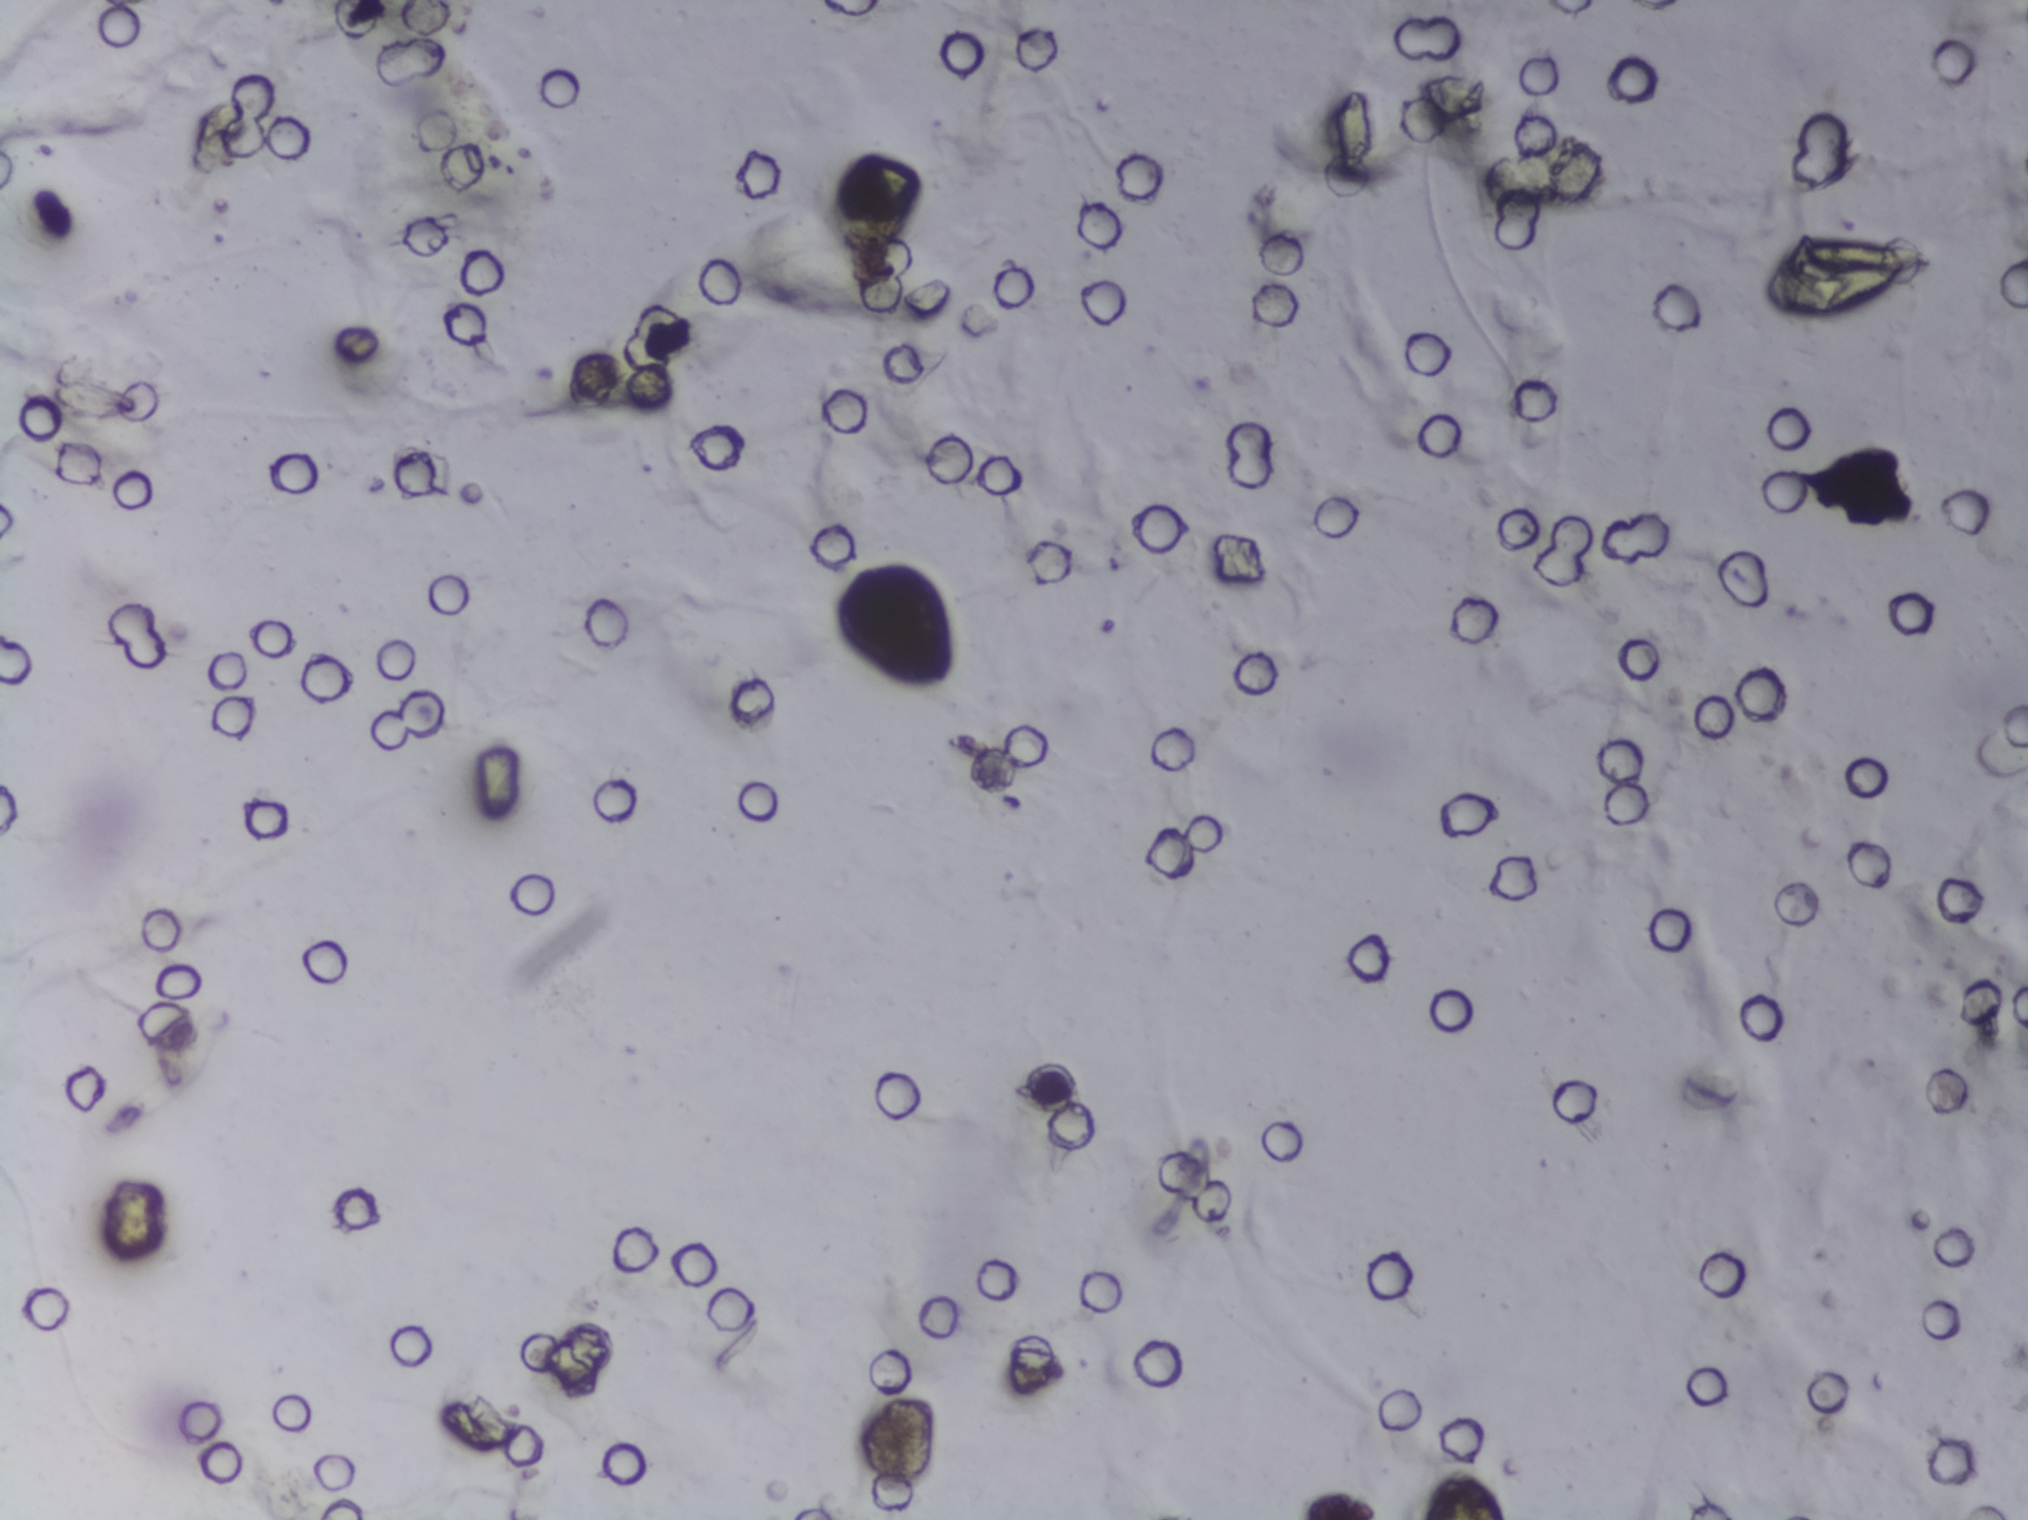
Microscope photograph (4× objective) of a membrane that a urine sample was filtered through. The image covers about 1.5 × 1.1 mm of the membrane.
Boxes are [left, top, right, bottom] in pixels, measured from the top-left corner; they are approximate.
The expert annotation outlines Schistosoma eggs at [1763, 236, 1920, 315]. About 0.3% of the image's pixels are marked (the marked pixels themselves, not the box around them). An outlined area can hold more than one egg.